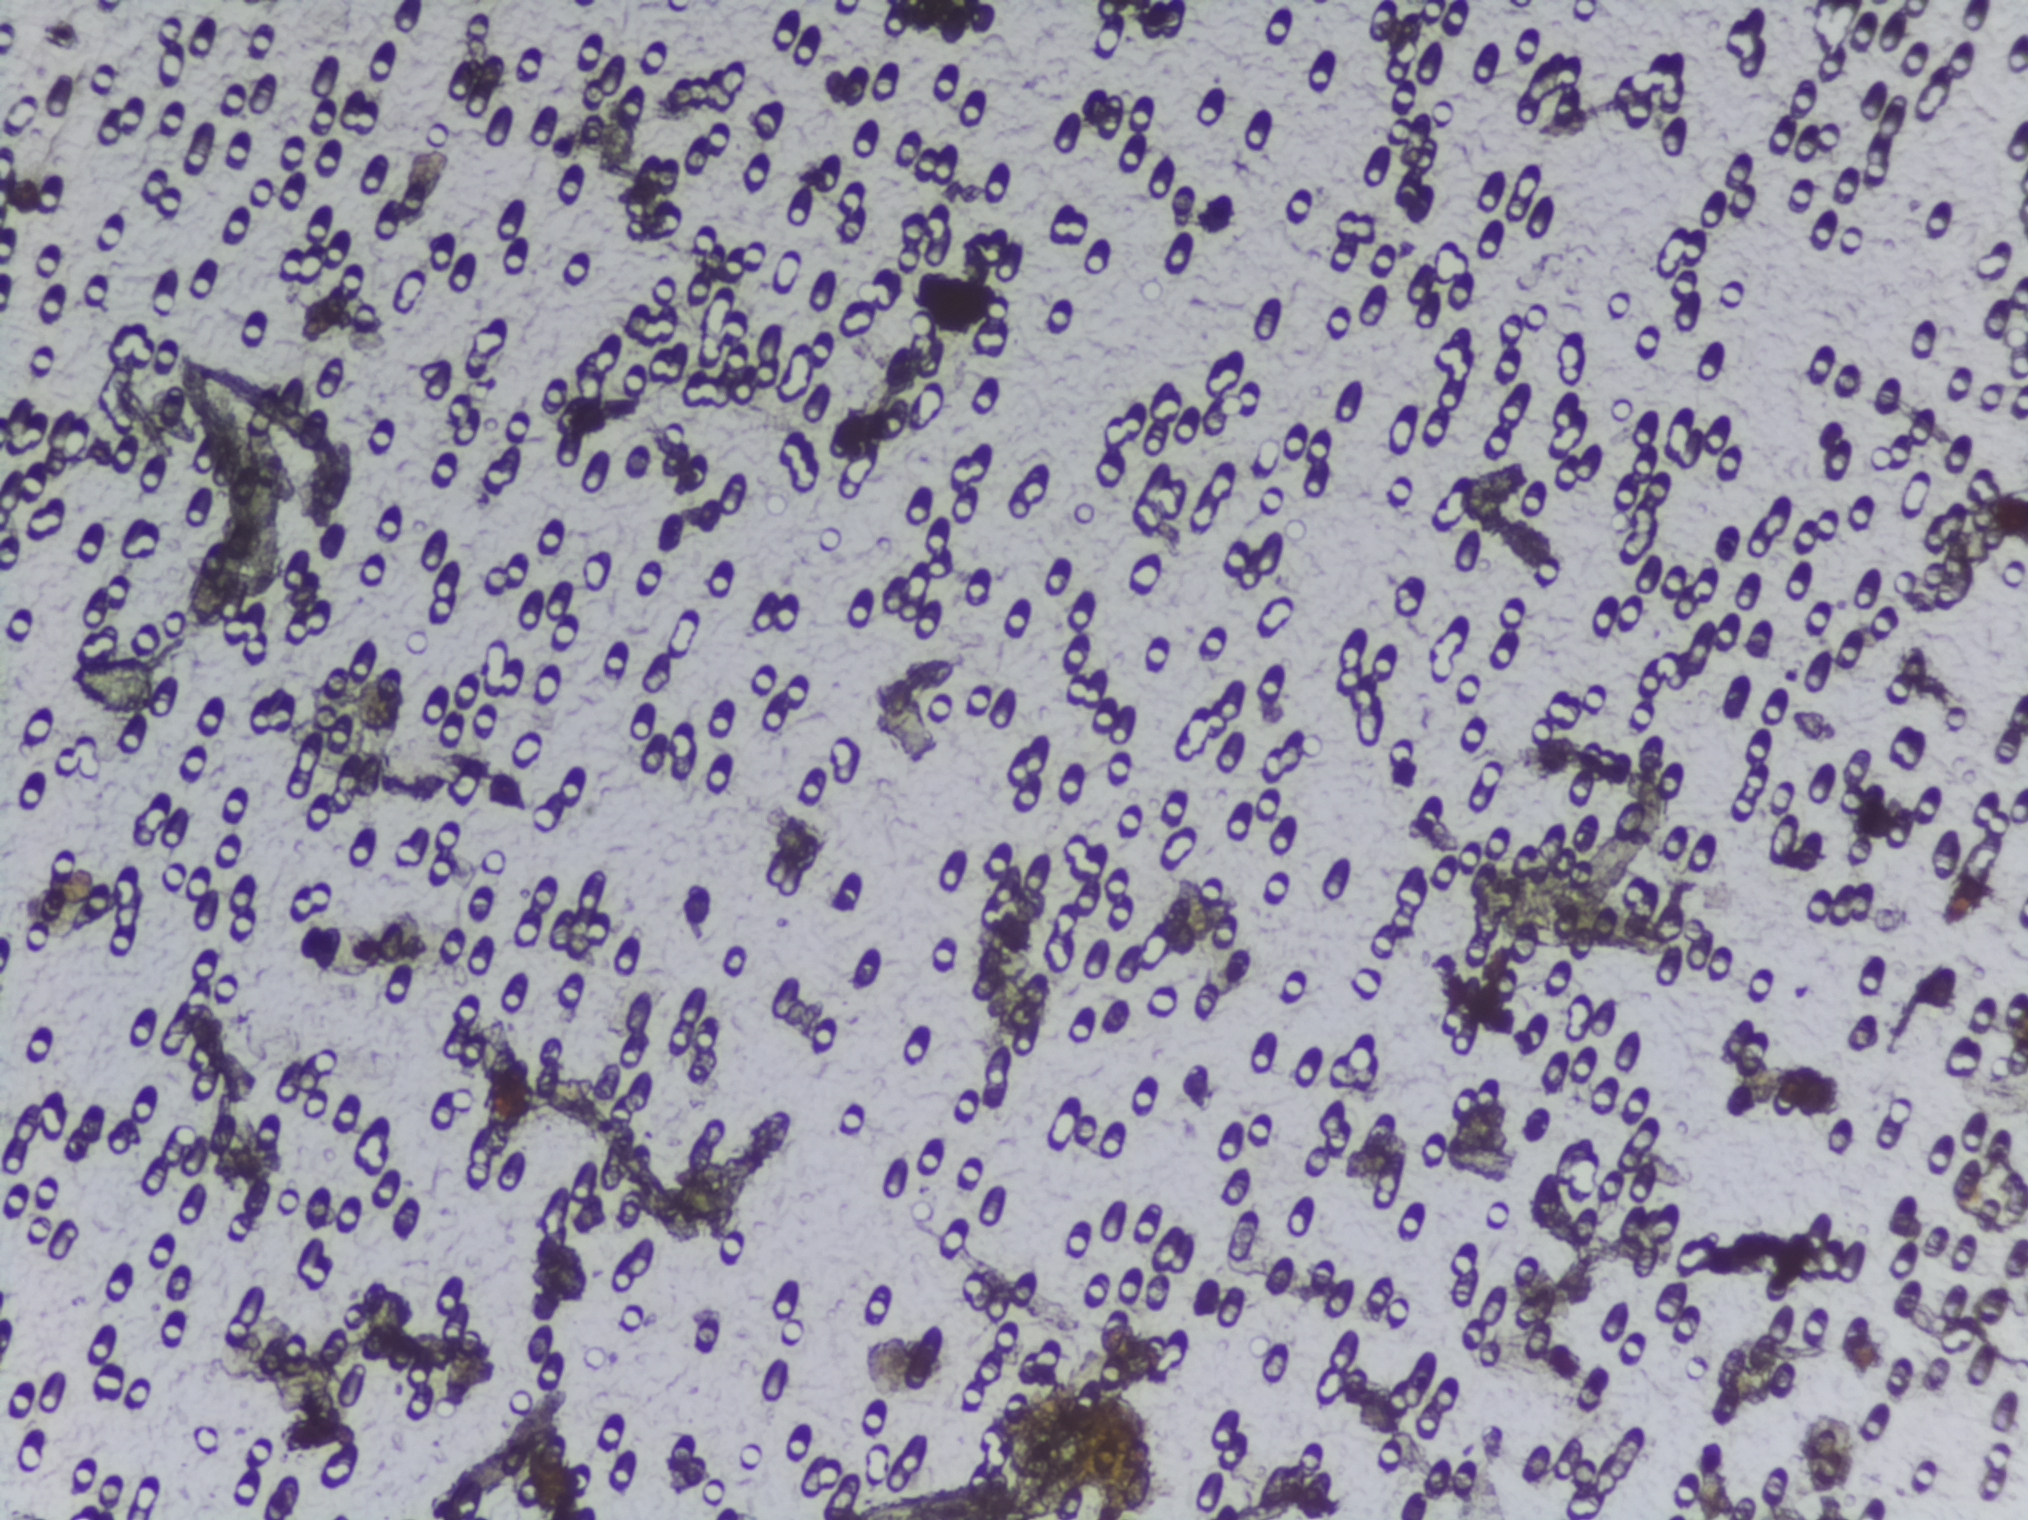
Urine filtration membrane under a 4× objective, photographed by an automated digital microscope.
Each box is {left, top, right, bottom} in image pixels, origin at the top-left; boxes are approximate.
No area of this image was outlined as a Schistosoma egg.